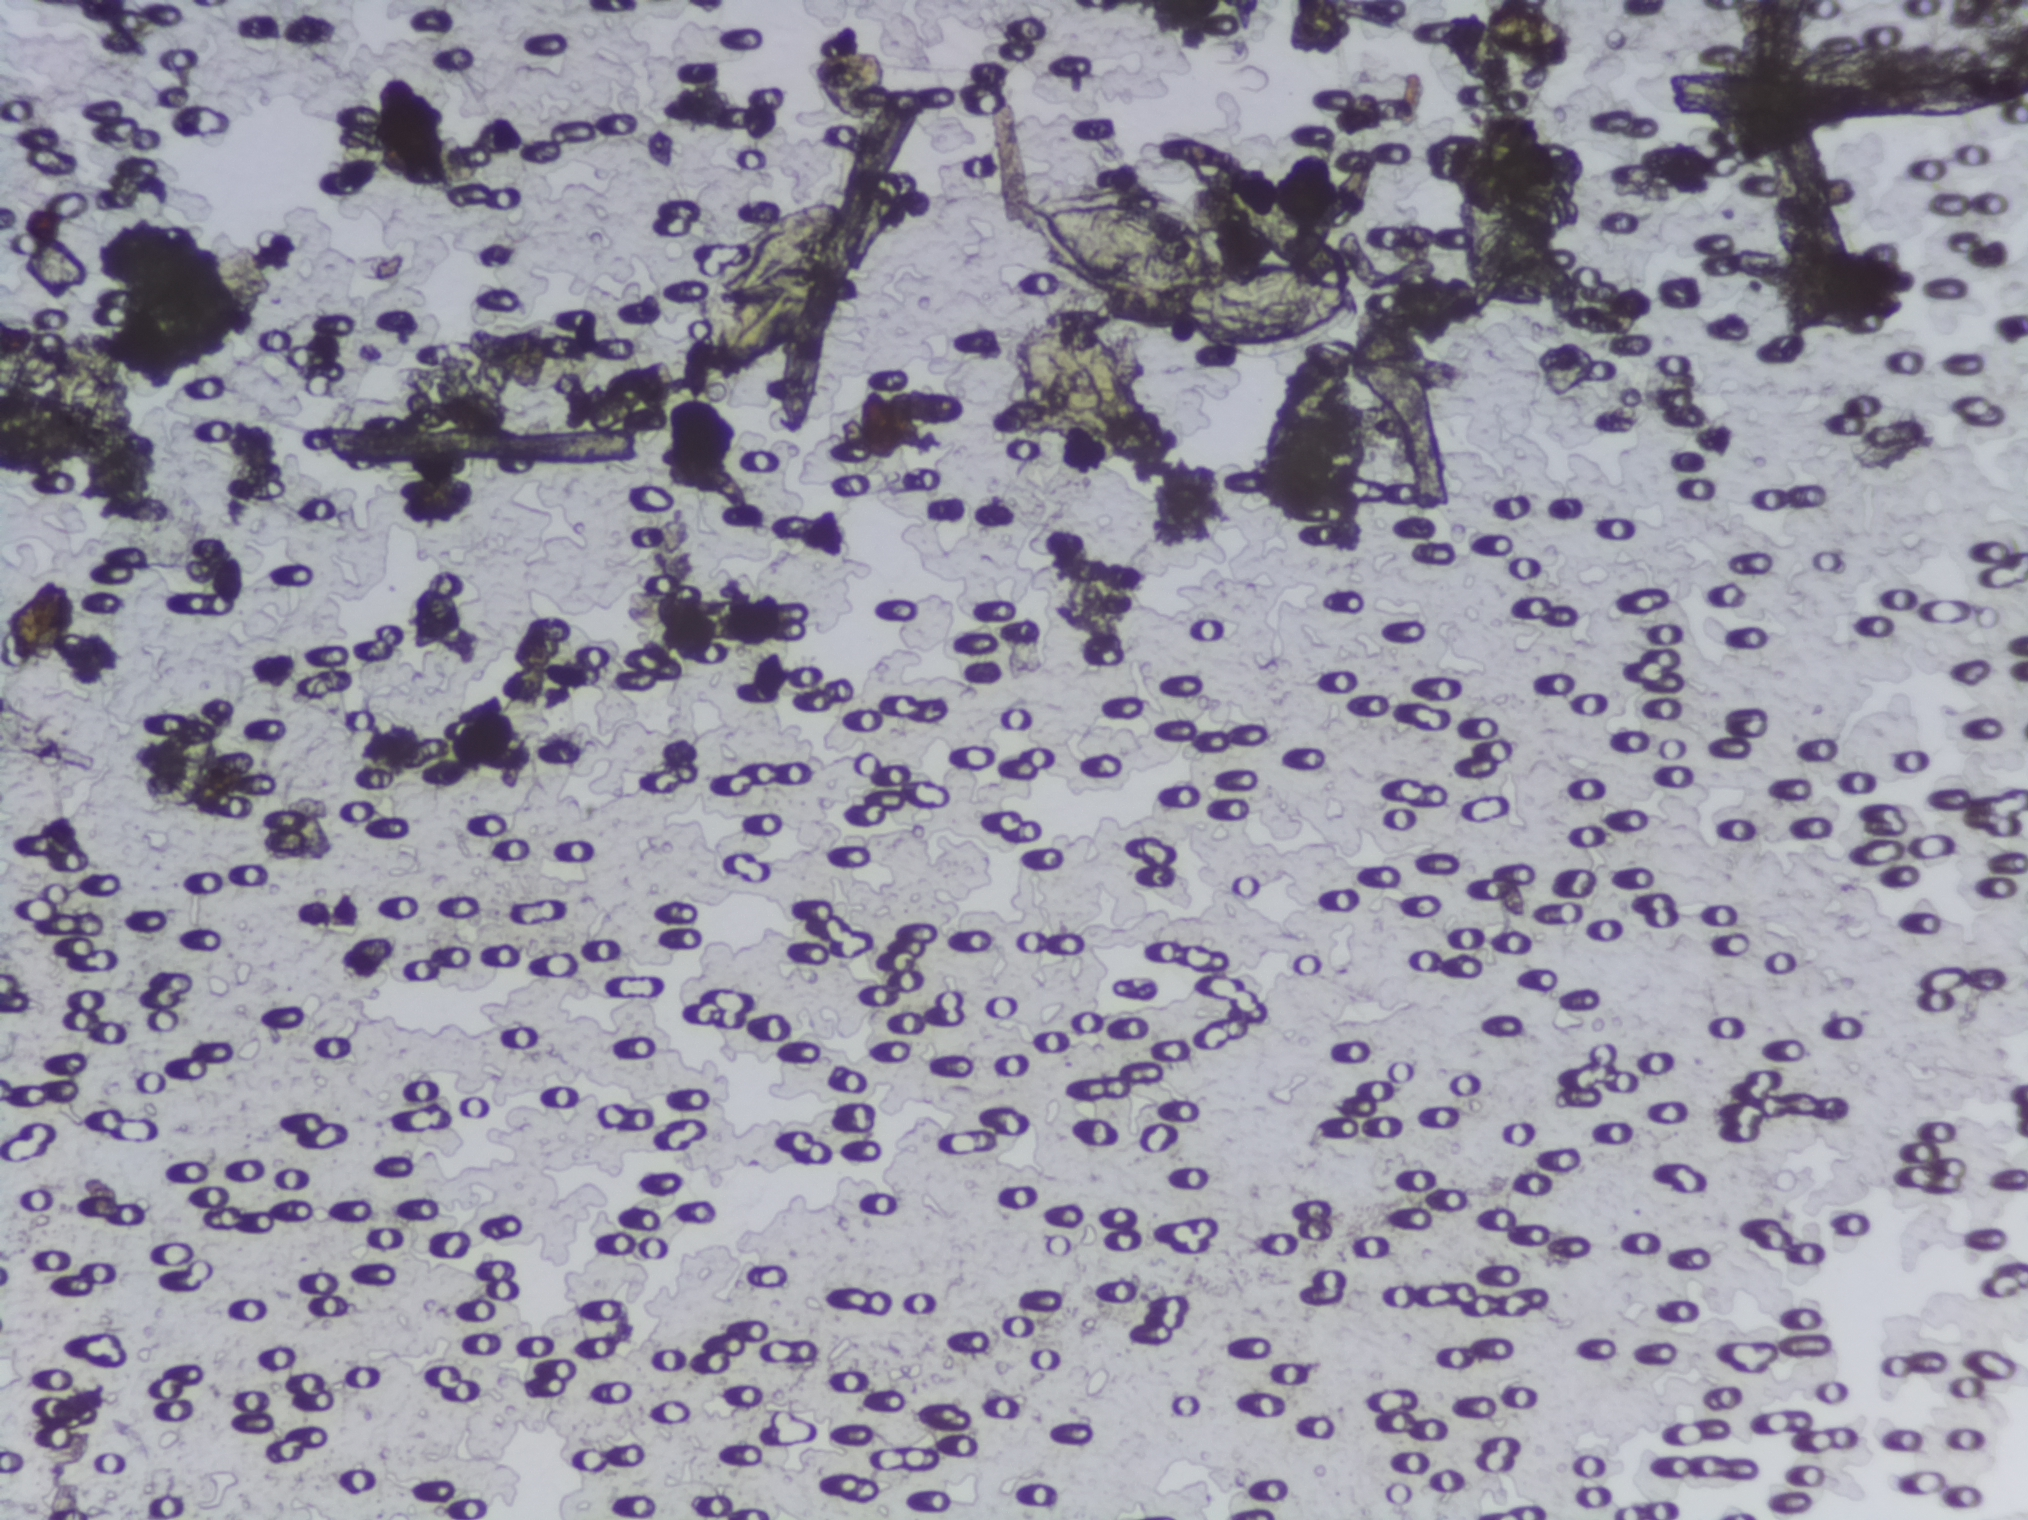
Photograph from an automated digital microscope: urine filter membrane, 4× objective. The image covers about 1.5 × 1.1 mm of the membrane.
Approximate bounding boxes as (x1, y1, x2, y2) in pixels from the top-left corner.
Schistosoma eggs are outlined in two areas of this image, listed from left to right: (656, 199, 861, 383) and (1010, 176, 1367, 359). An outlined area can hold more than one egg.